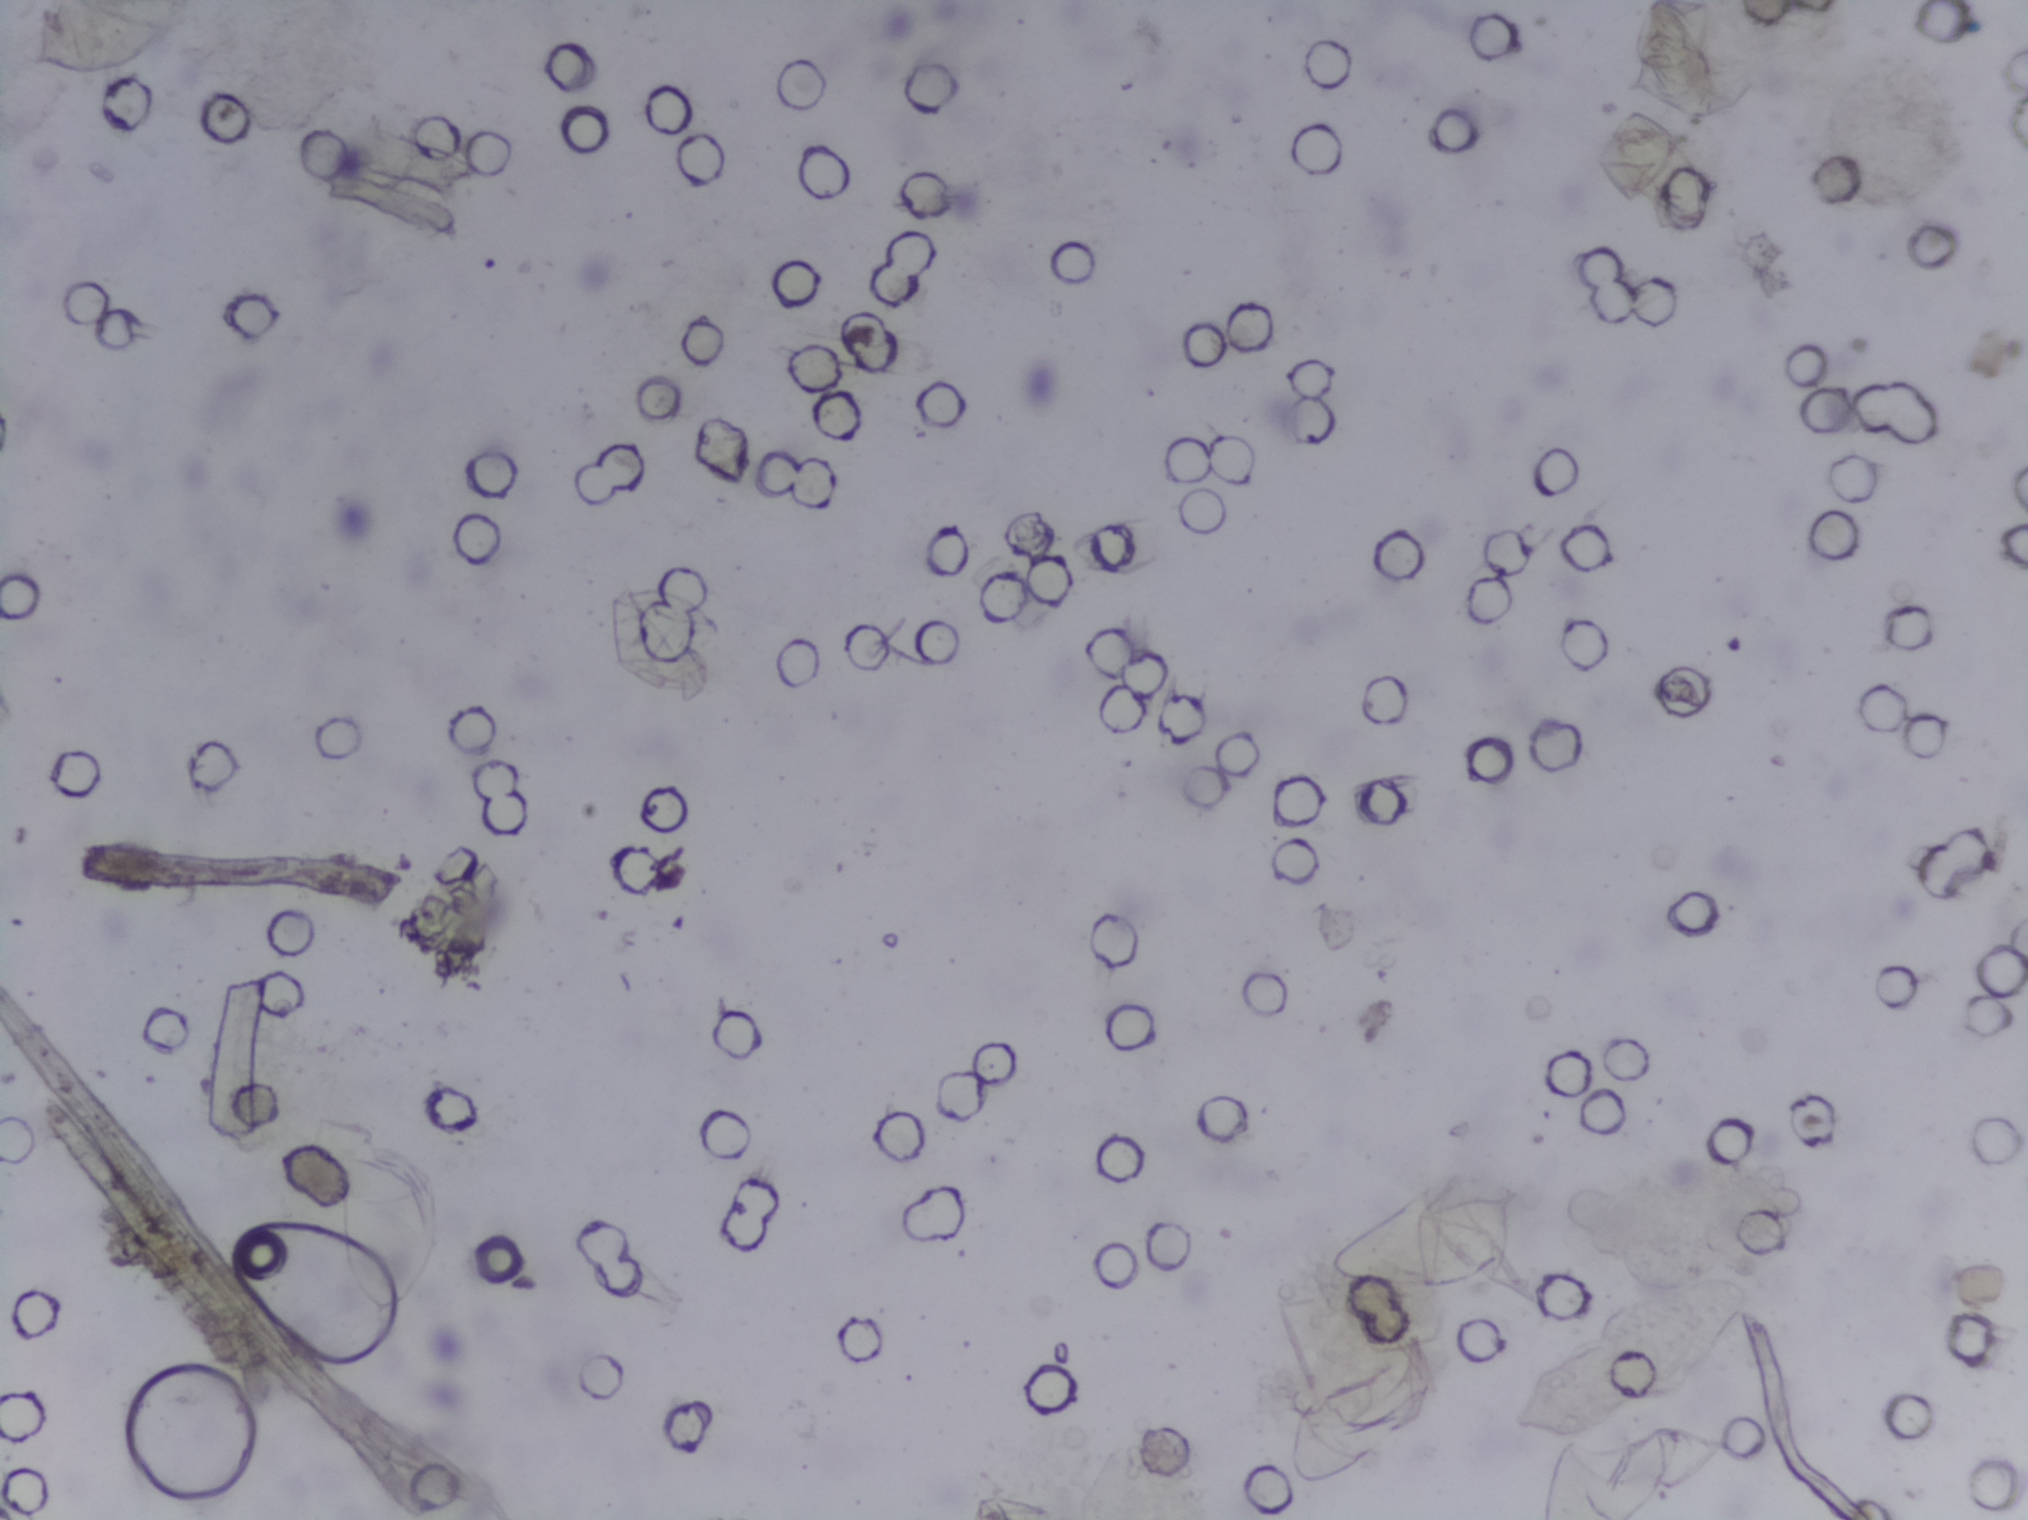
Photomicrograph of a urine filtration membrane, 4× objective.
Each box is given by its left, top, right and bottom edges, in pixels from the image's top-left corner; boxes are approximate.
Schistosoma eggs are outlined in the expert annotation at (left=23, top=0, right=195, bottom=79) (reaching the top edge of the frame); (left=329, top=1130, right=440, bottom=1326); (left=1323, top=1177, right=1537, bottom=1292); (left=1612, top=107, right=1711, bottom=229). Marked pixels, not the boxes around them: about 1.7% of the image. A single outlined area may contain several eggs. Any one outlined egg may, rarely, be S. mansoni rather than S. haematobium.